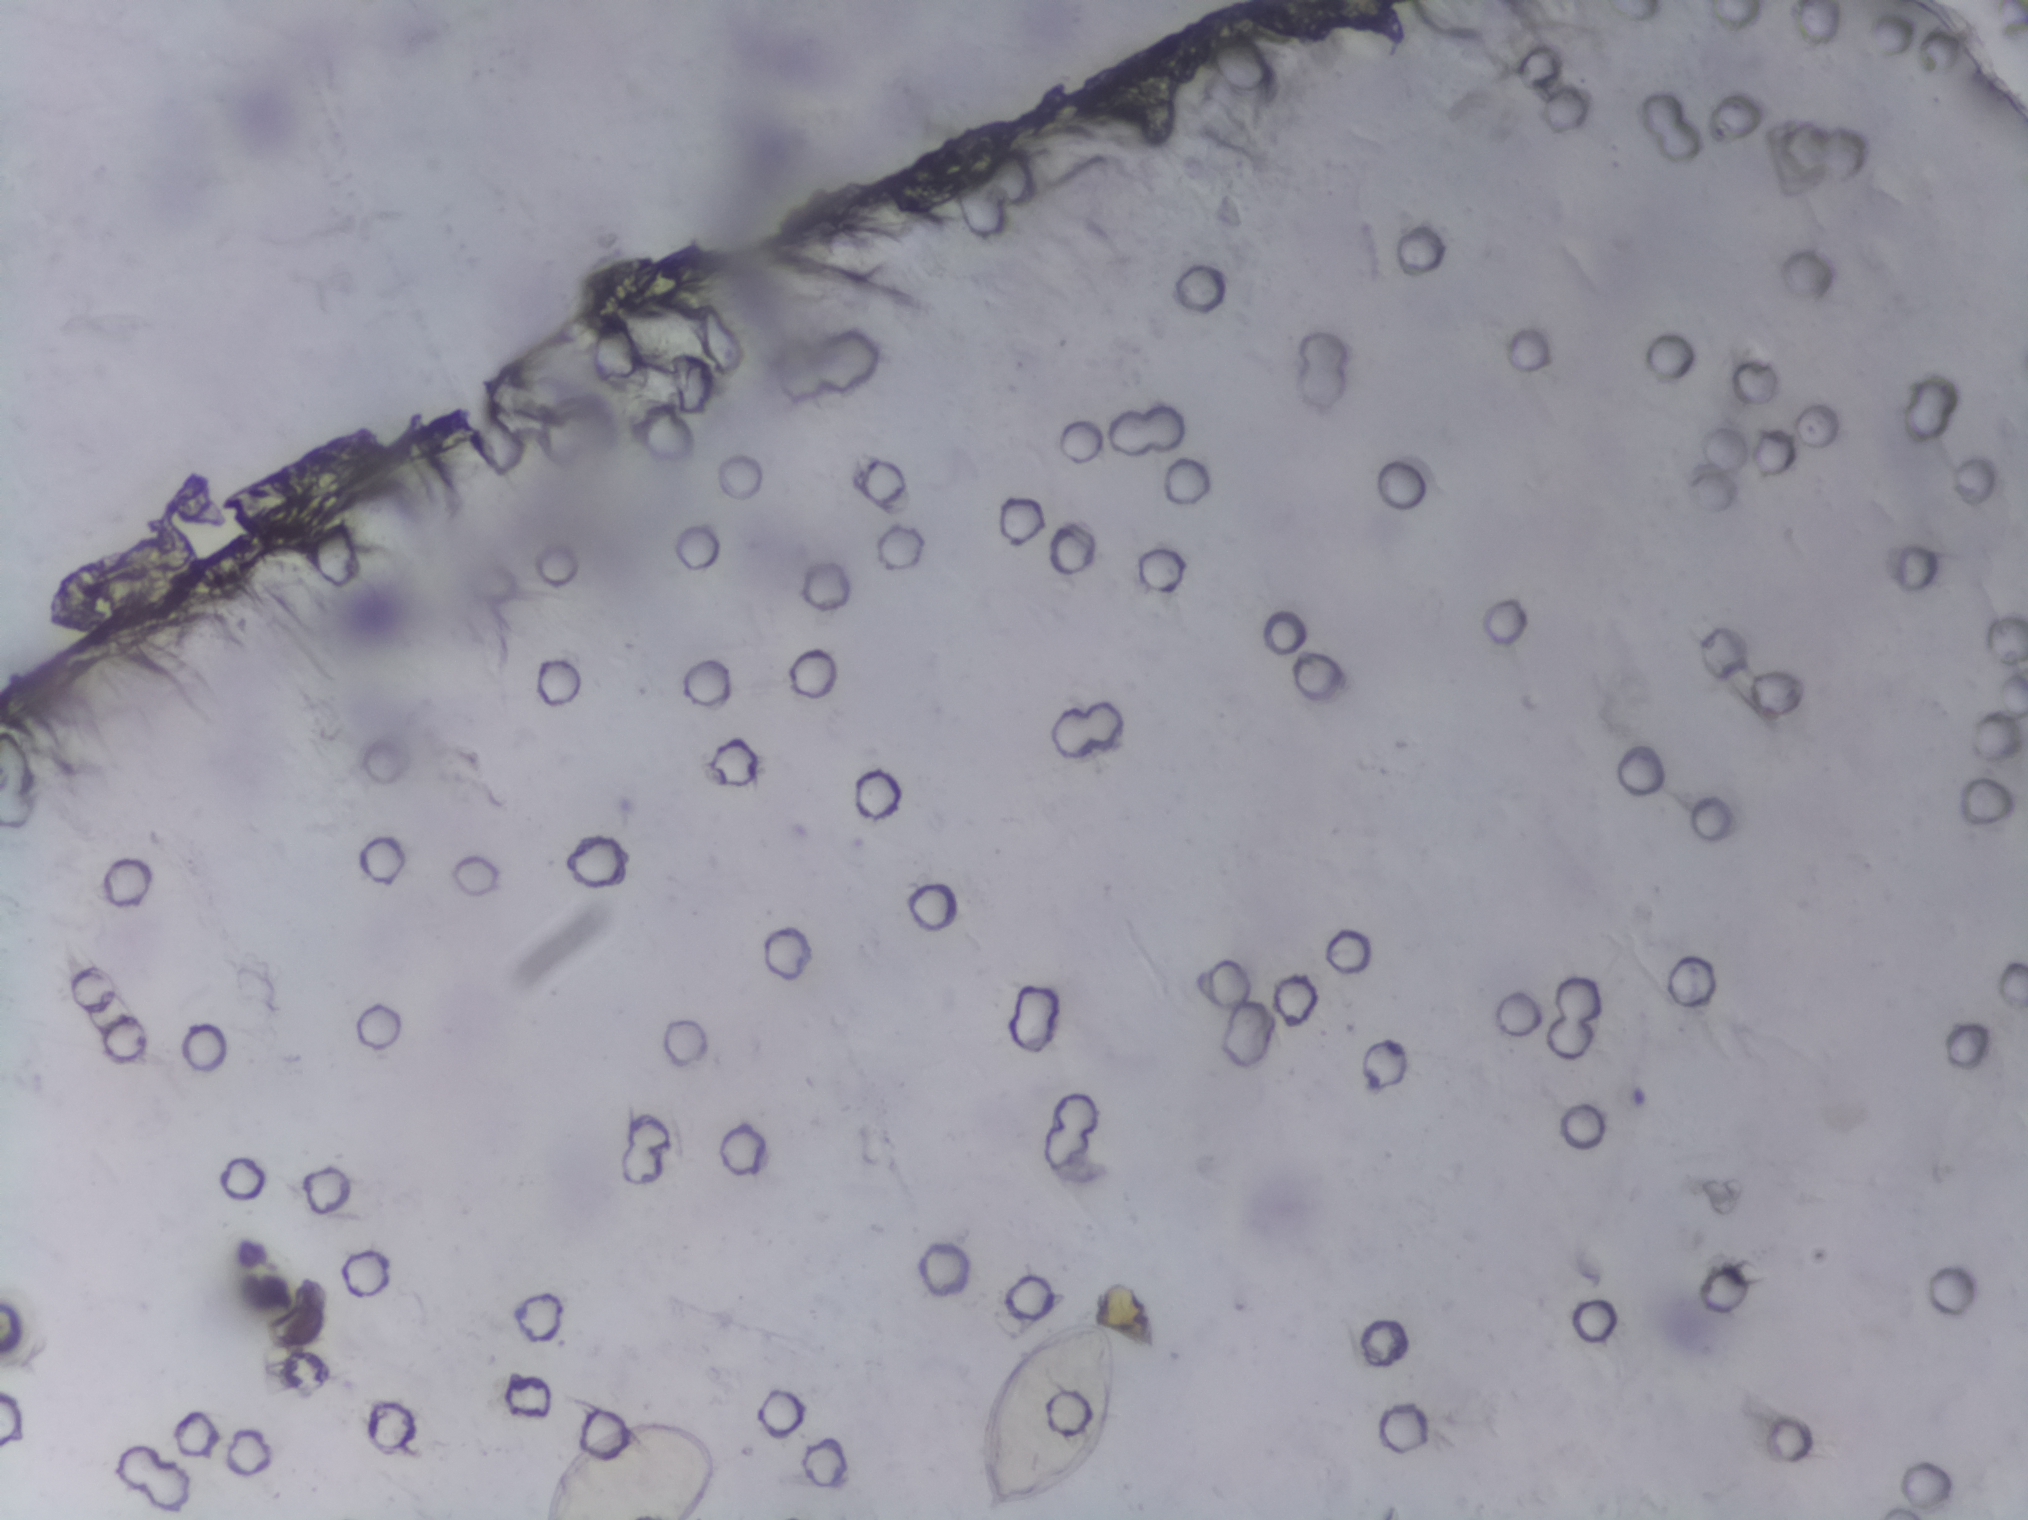
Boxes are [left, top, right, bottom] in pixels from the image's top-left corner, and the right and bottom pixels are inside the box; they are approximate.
{"schistosoma_egg_areas_xyxy_px": [[538, 1413, 733, 1519], [970, 1305, 1127, 1519]]} Area 1 reaches the bottom edge of the frame. Area 2 reaches the bottom edge of the frame.
The marked pixels themselves, not the boxes around them, cover about 1.3% of the image. A single outlined area may contain several eggs.
Urine filtration membrane under a 4× objective, photographed by an automated digital microscope. The field of view is about 1.5 mm × 1.1 mm.